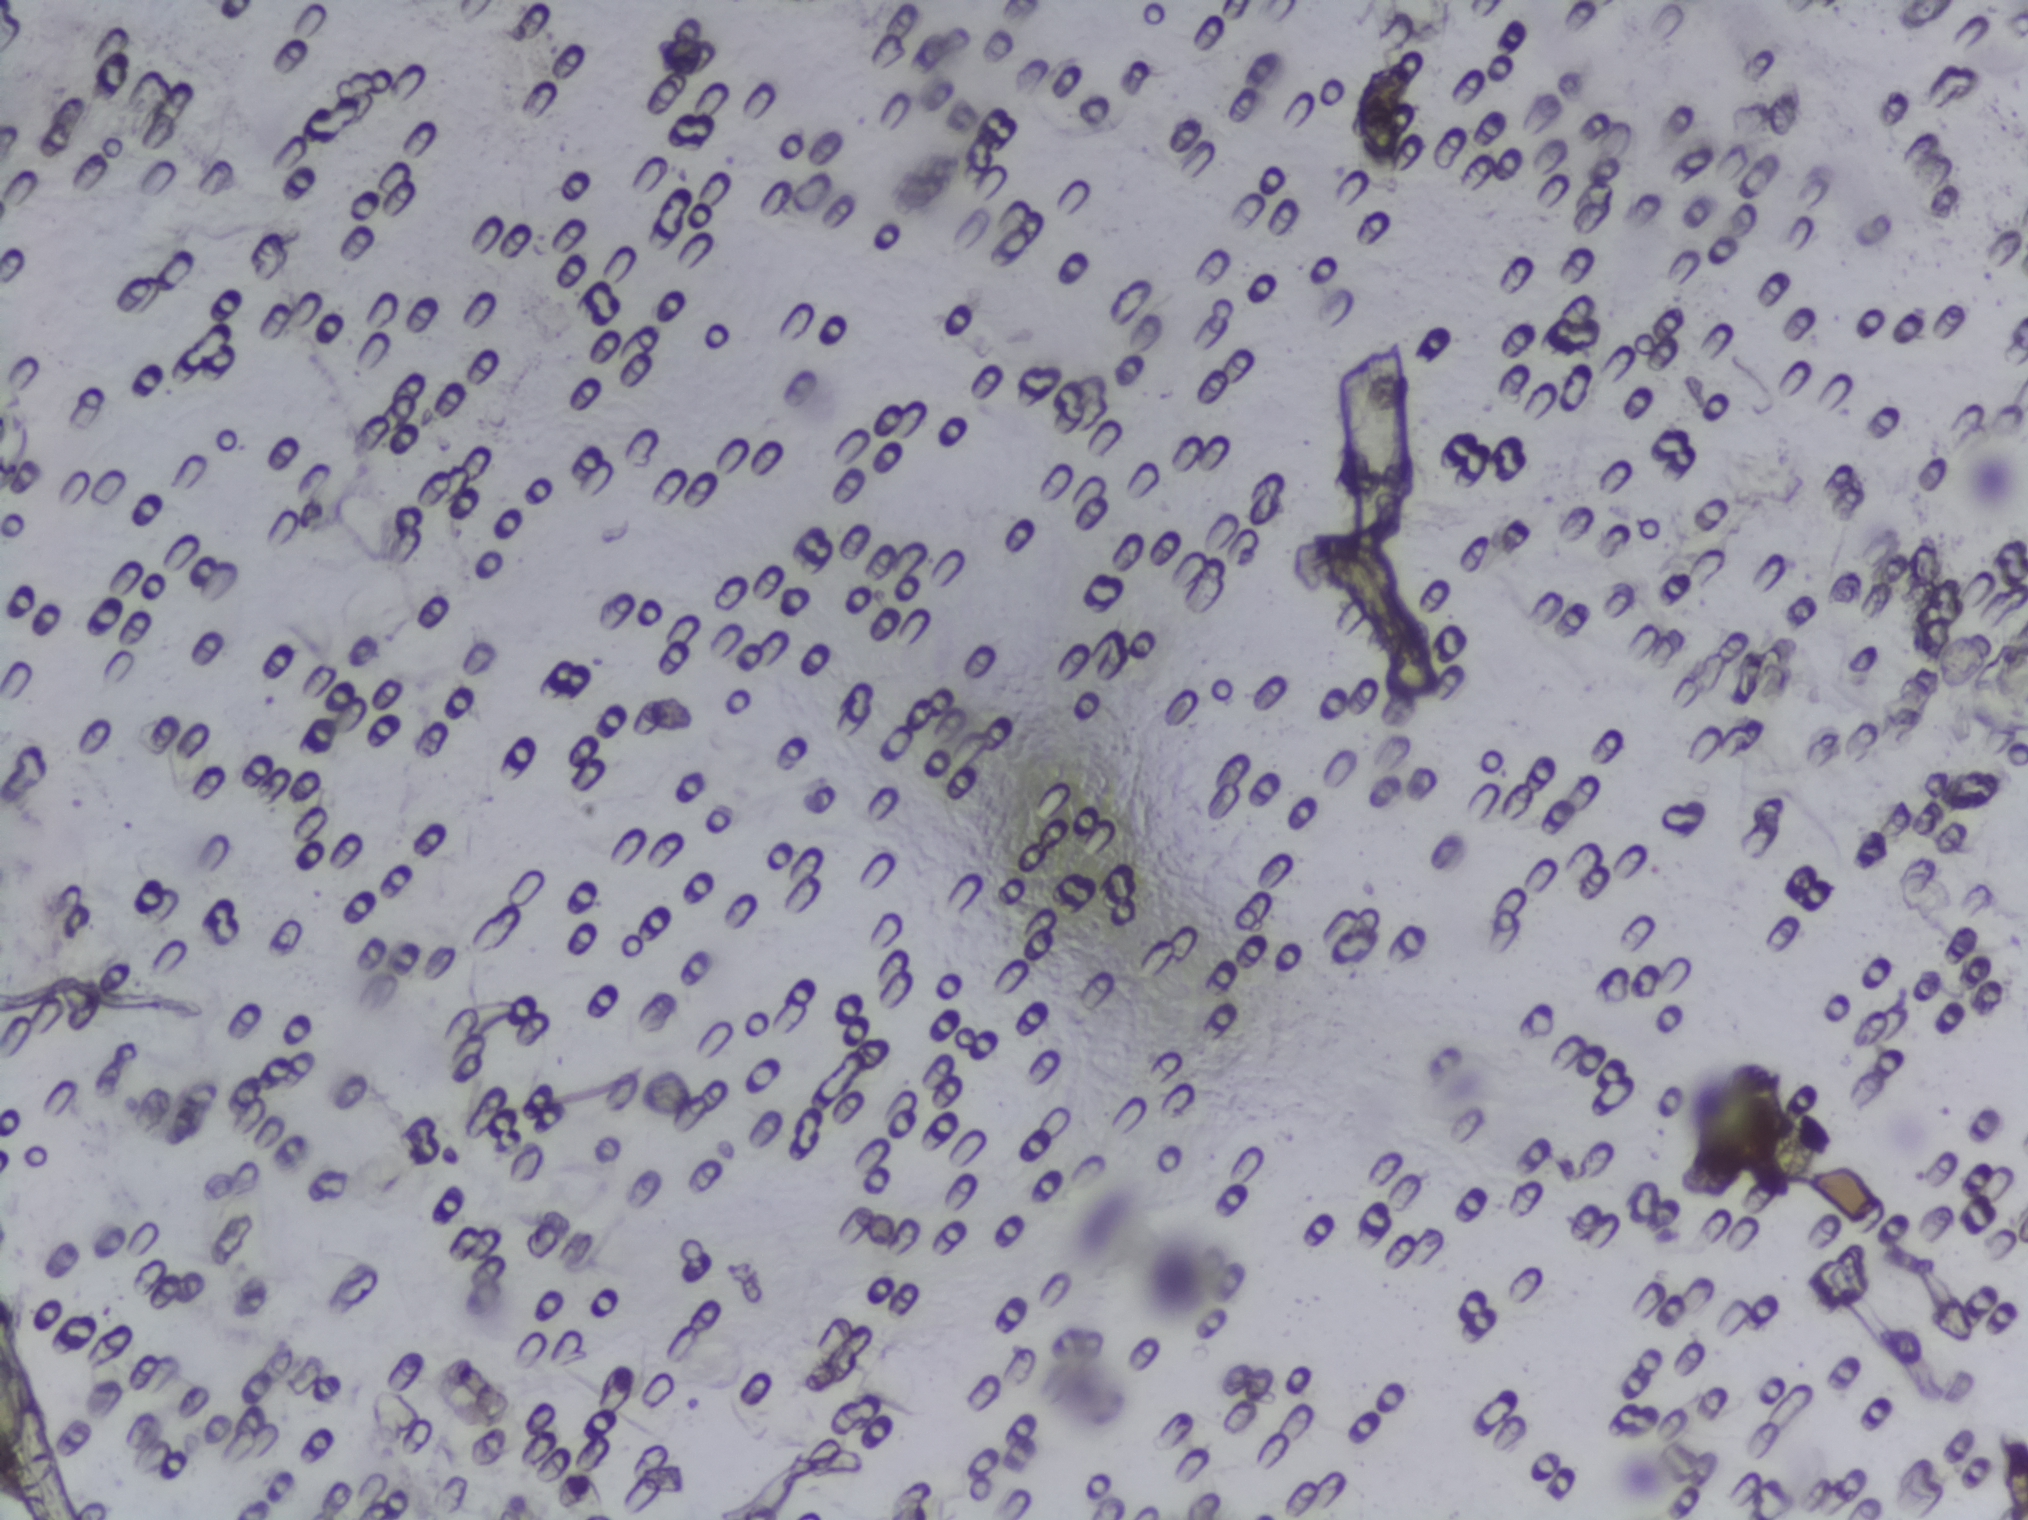
One field of view of a urine filter membrane, 4× objective, 2028 × 1520 pixels.
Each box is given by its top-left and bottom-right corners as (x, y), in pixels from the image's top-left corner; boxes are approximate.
One area of this image is outlined as Schistosoma eggs: top-left (1353, 80), bottom-right (1397, 155). Eggs that touch can end up inside the same outlined area.